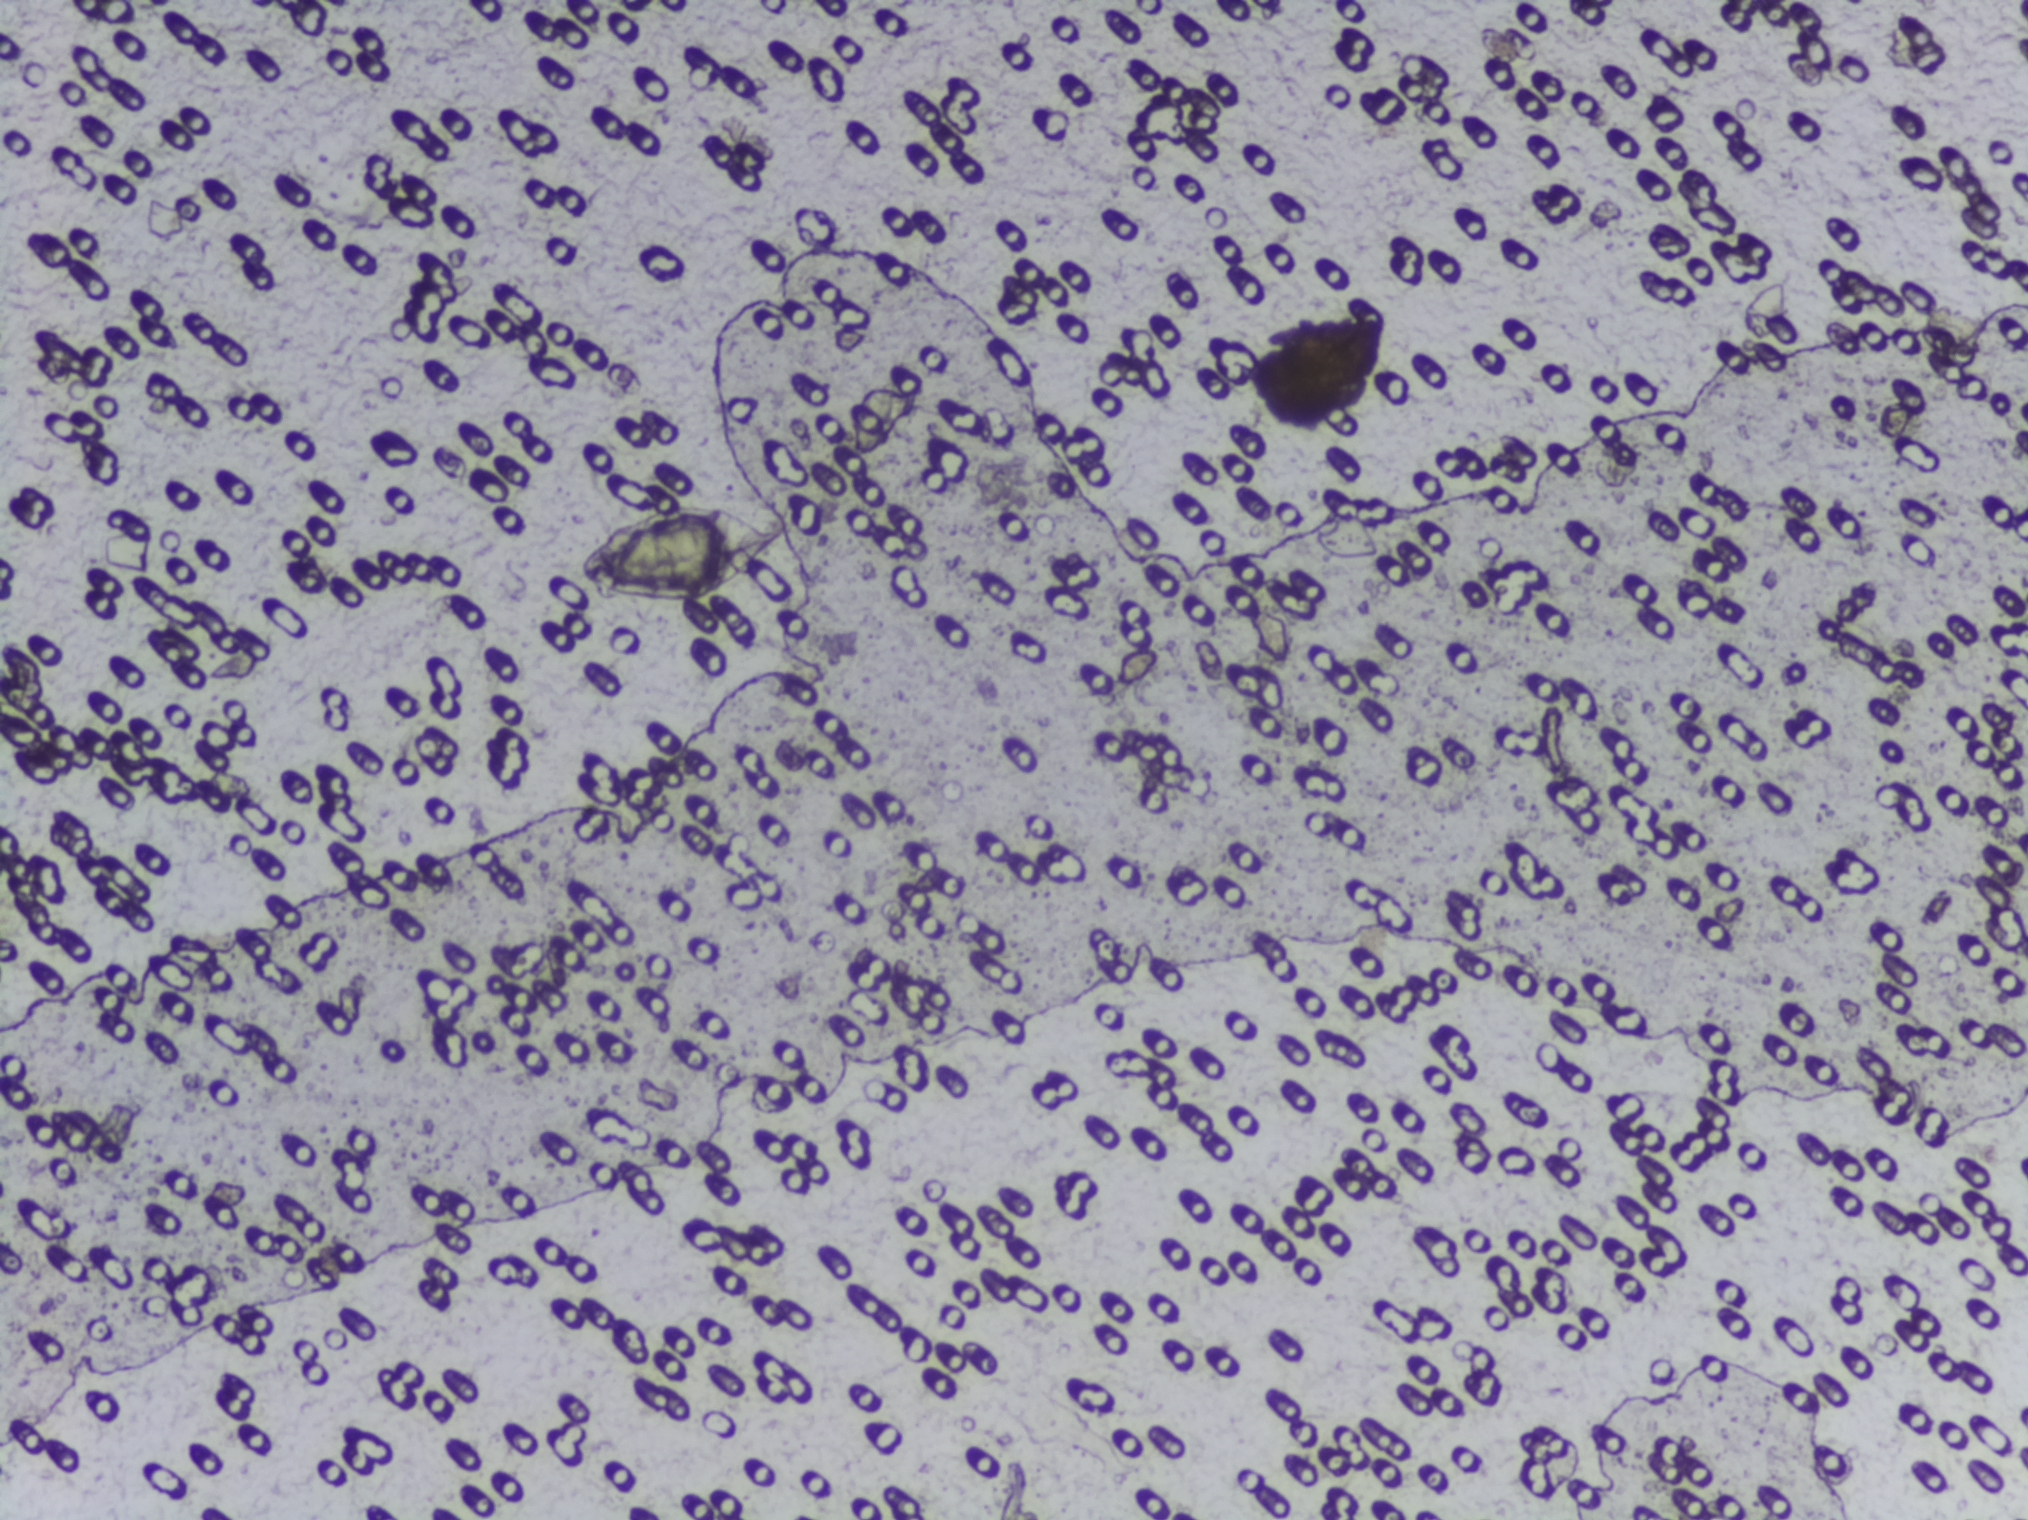
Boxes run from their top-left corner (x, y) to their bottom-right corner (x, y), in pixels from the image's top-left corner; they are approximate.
Schistosoma eggs are outlined in one area of this image: (574, 493) to (792, 611). A single outlined area may contain several eggs.
Urine filter membrane photographed through a 4× microscope objective. Field of view: about 1.5 mm wide and 1.1 mm high.